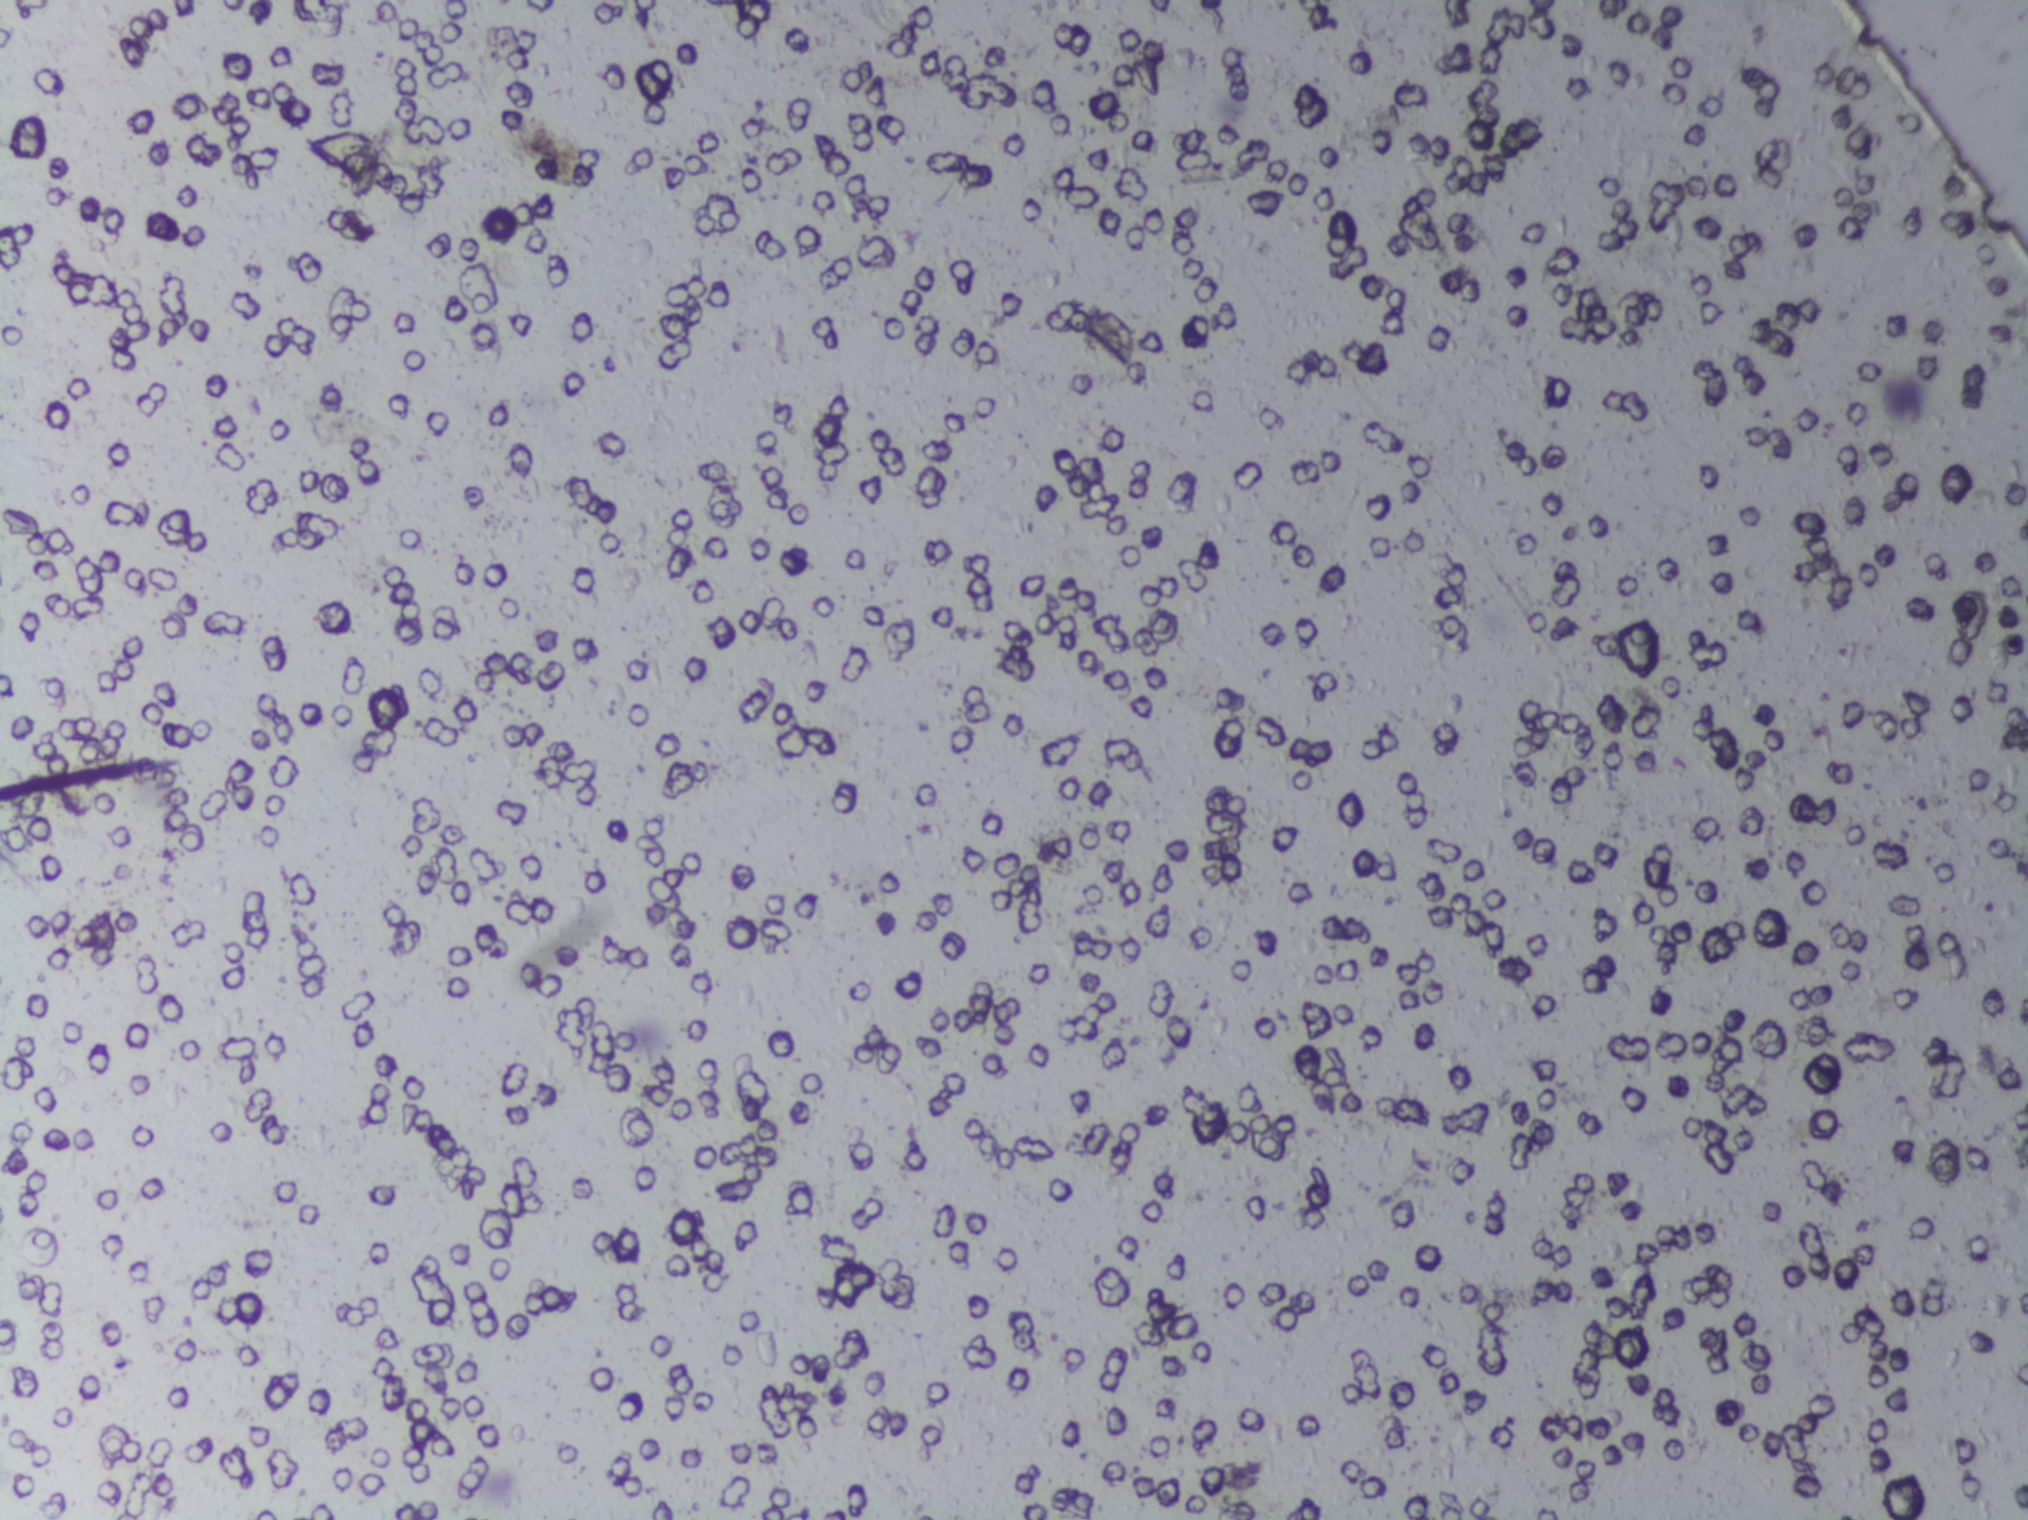
Microscope photograph (4× objective) of a membrane that a urine sample was filtered through. Field of view: about 1.5 mm wide and 1.1 mm high.
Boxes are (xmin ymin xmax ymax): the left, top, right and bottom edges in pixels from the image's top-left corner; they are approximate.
Schistosoma eggs: none outlined.